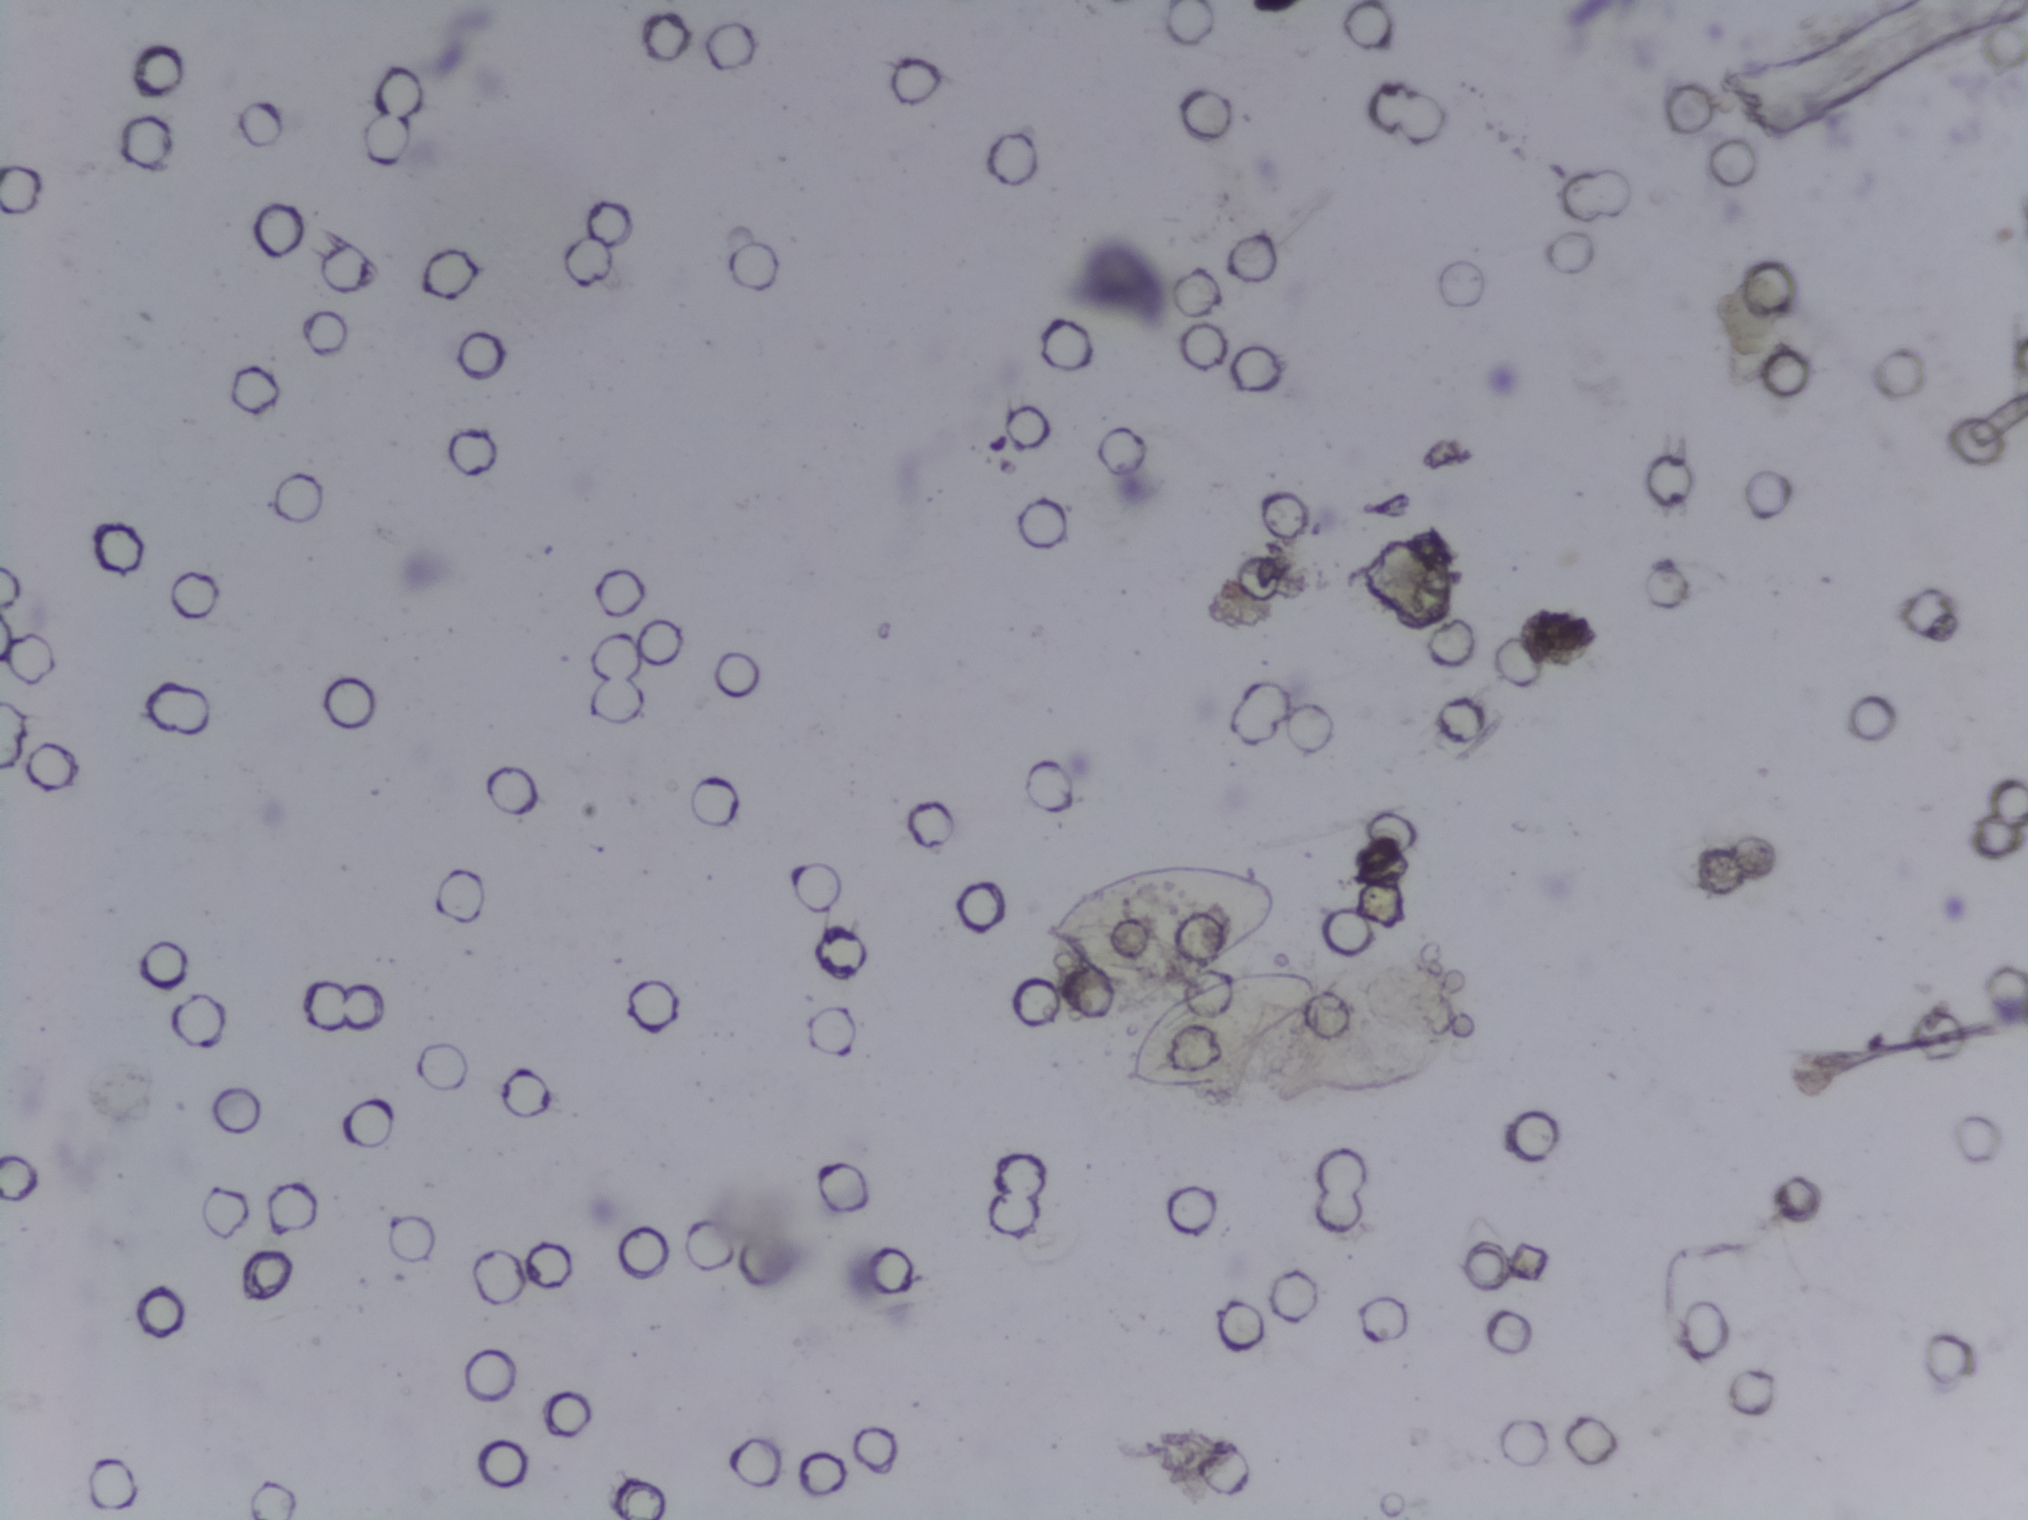
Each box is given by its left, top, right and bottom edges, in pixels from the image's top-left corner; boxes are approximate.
Schistosoma eggs are outlined in two areas of this image, listed from left to right: (left=1037, top=859, right=1276, bottom=987) and (left=1117, top=966, right=1332, bottom=1091). Eggs that touch can end up inside the same outlined area. A marked egg may occasionally be S. mansoni rather than S. haematobium.
Microscope photograph (4× objective) of a membrane that a urine sample was filtered through. The field of view is about 1.5 mm × 1.1 mm.